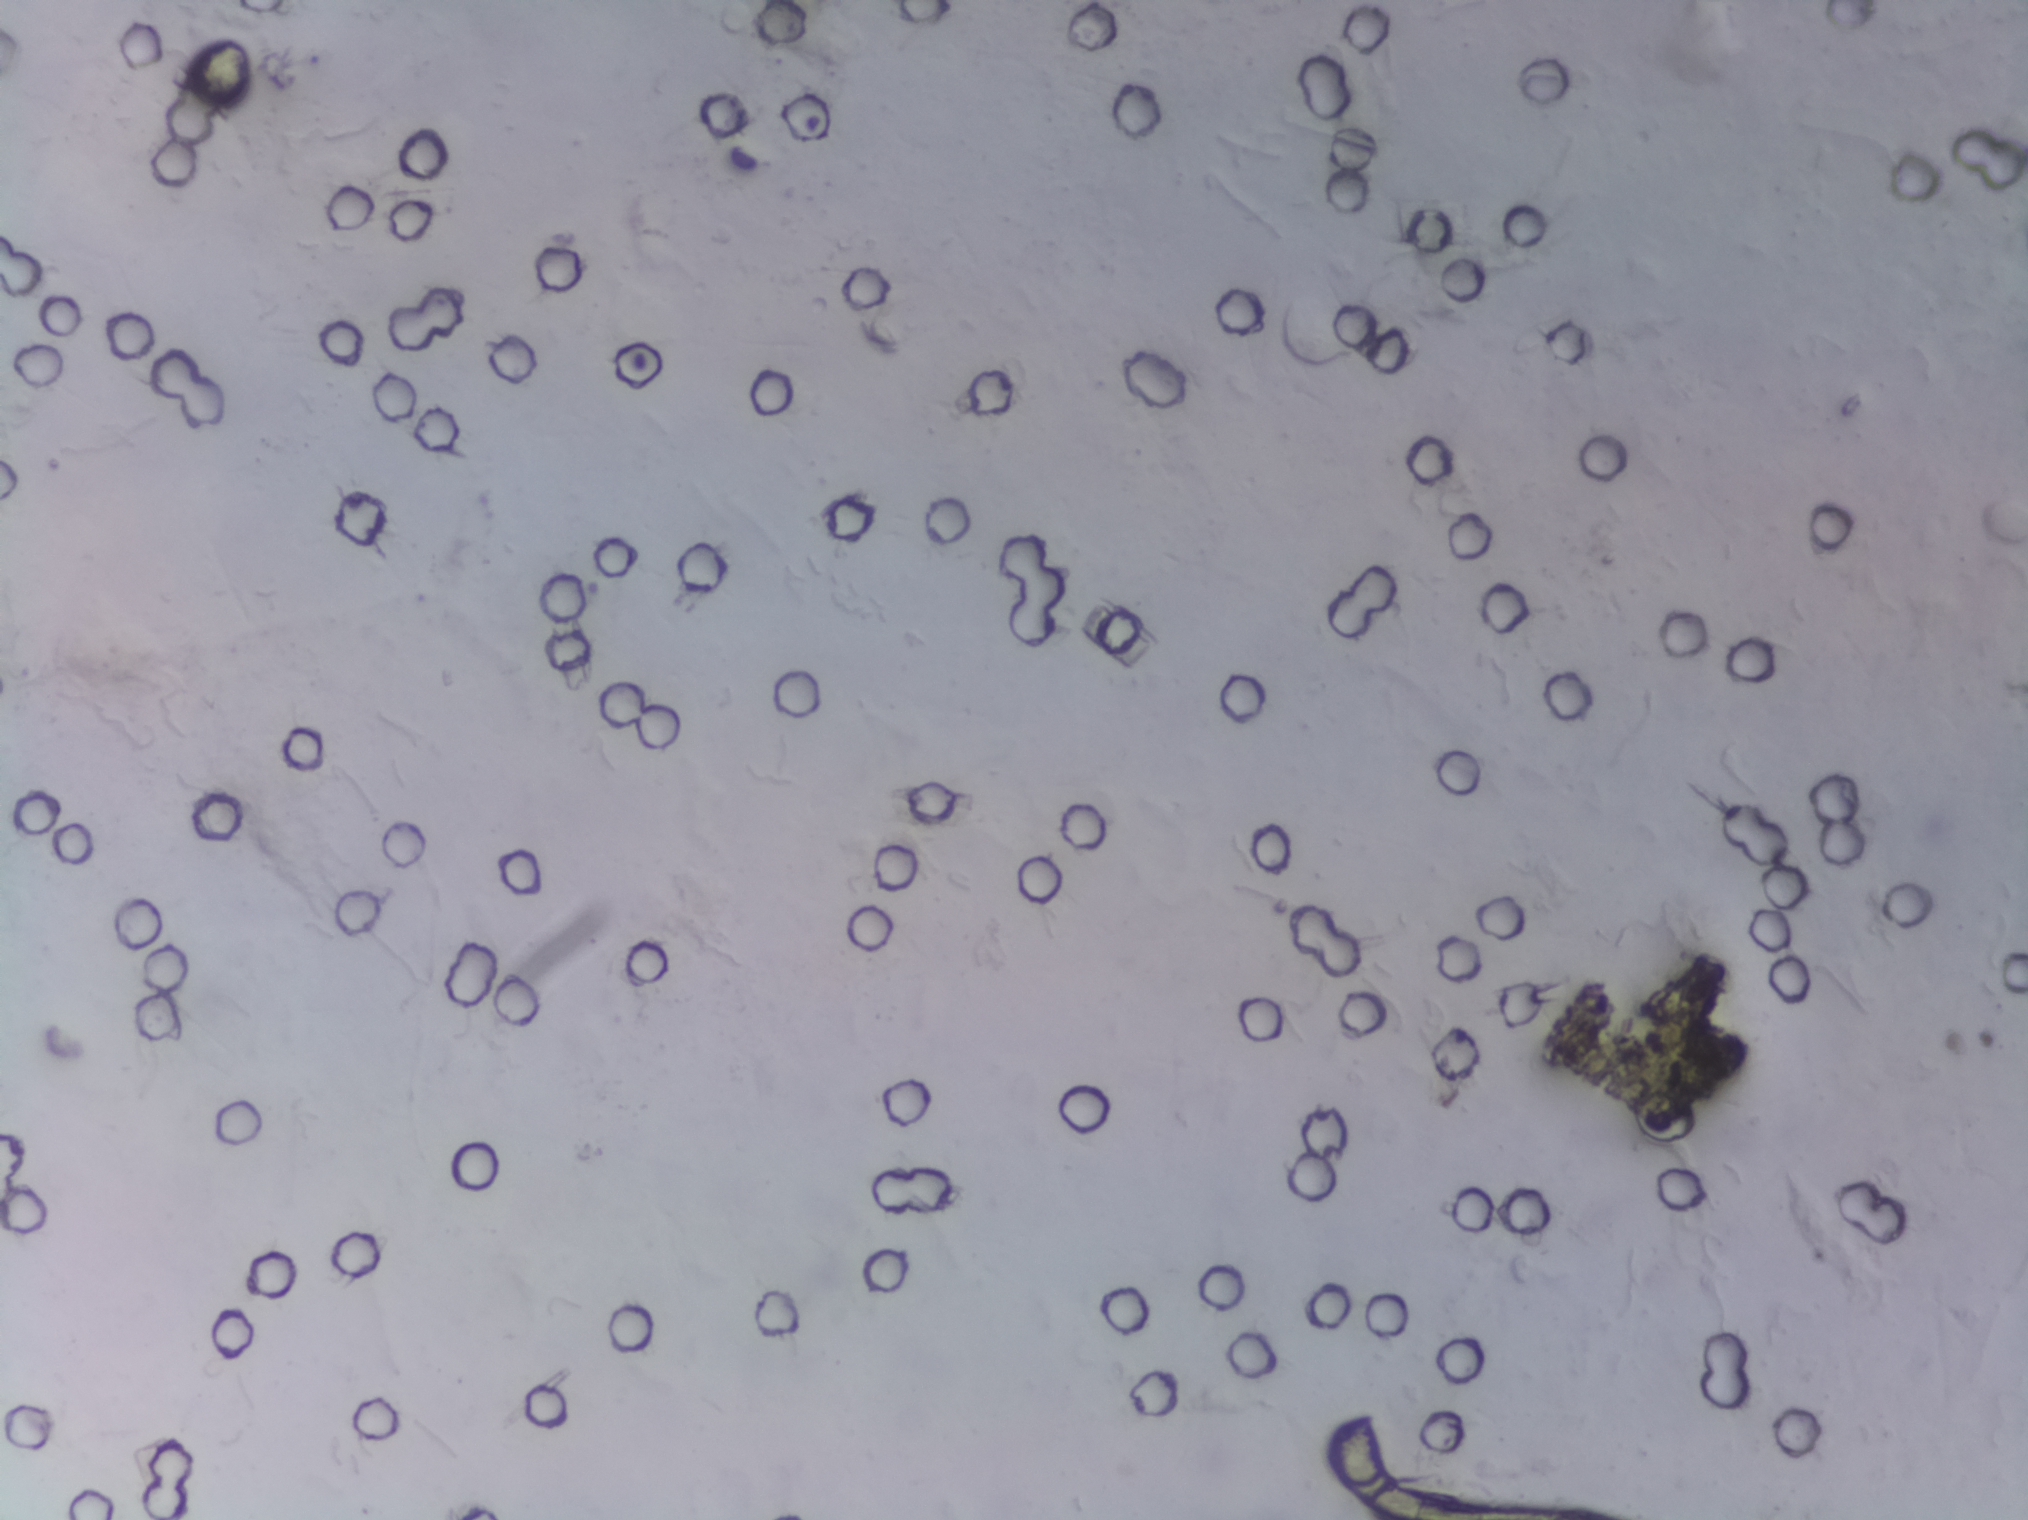
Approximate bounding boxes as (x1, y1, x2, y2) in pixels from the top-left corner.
Schistosoma eggs: none outlined.
One field of view of a urine filter membrane, 4× objective, 2028 × 1520 pixels. Field of view: about 1.5 mm wide and 1.1 mm high.